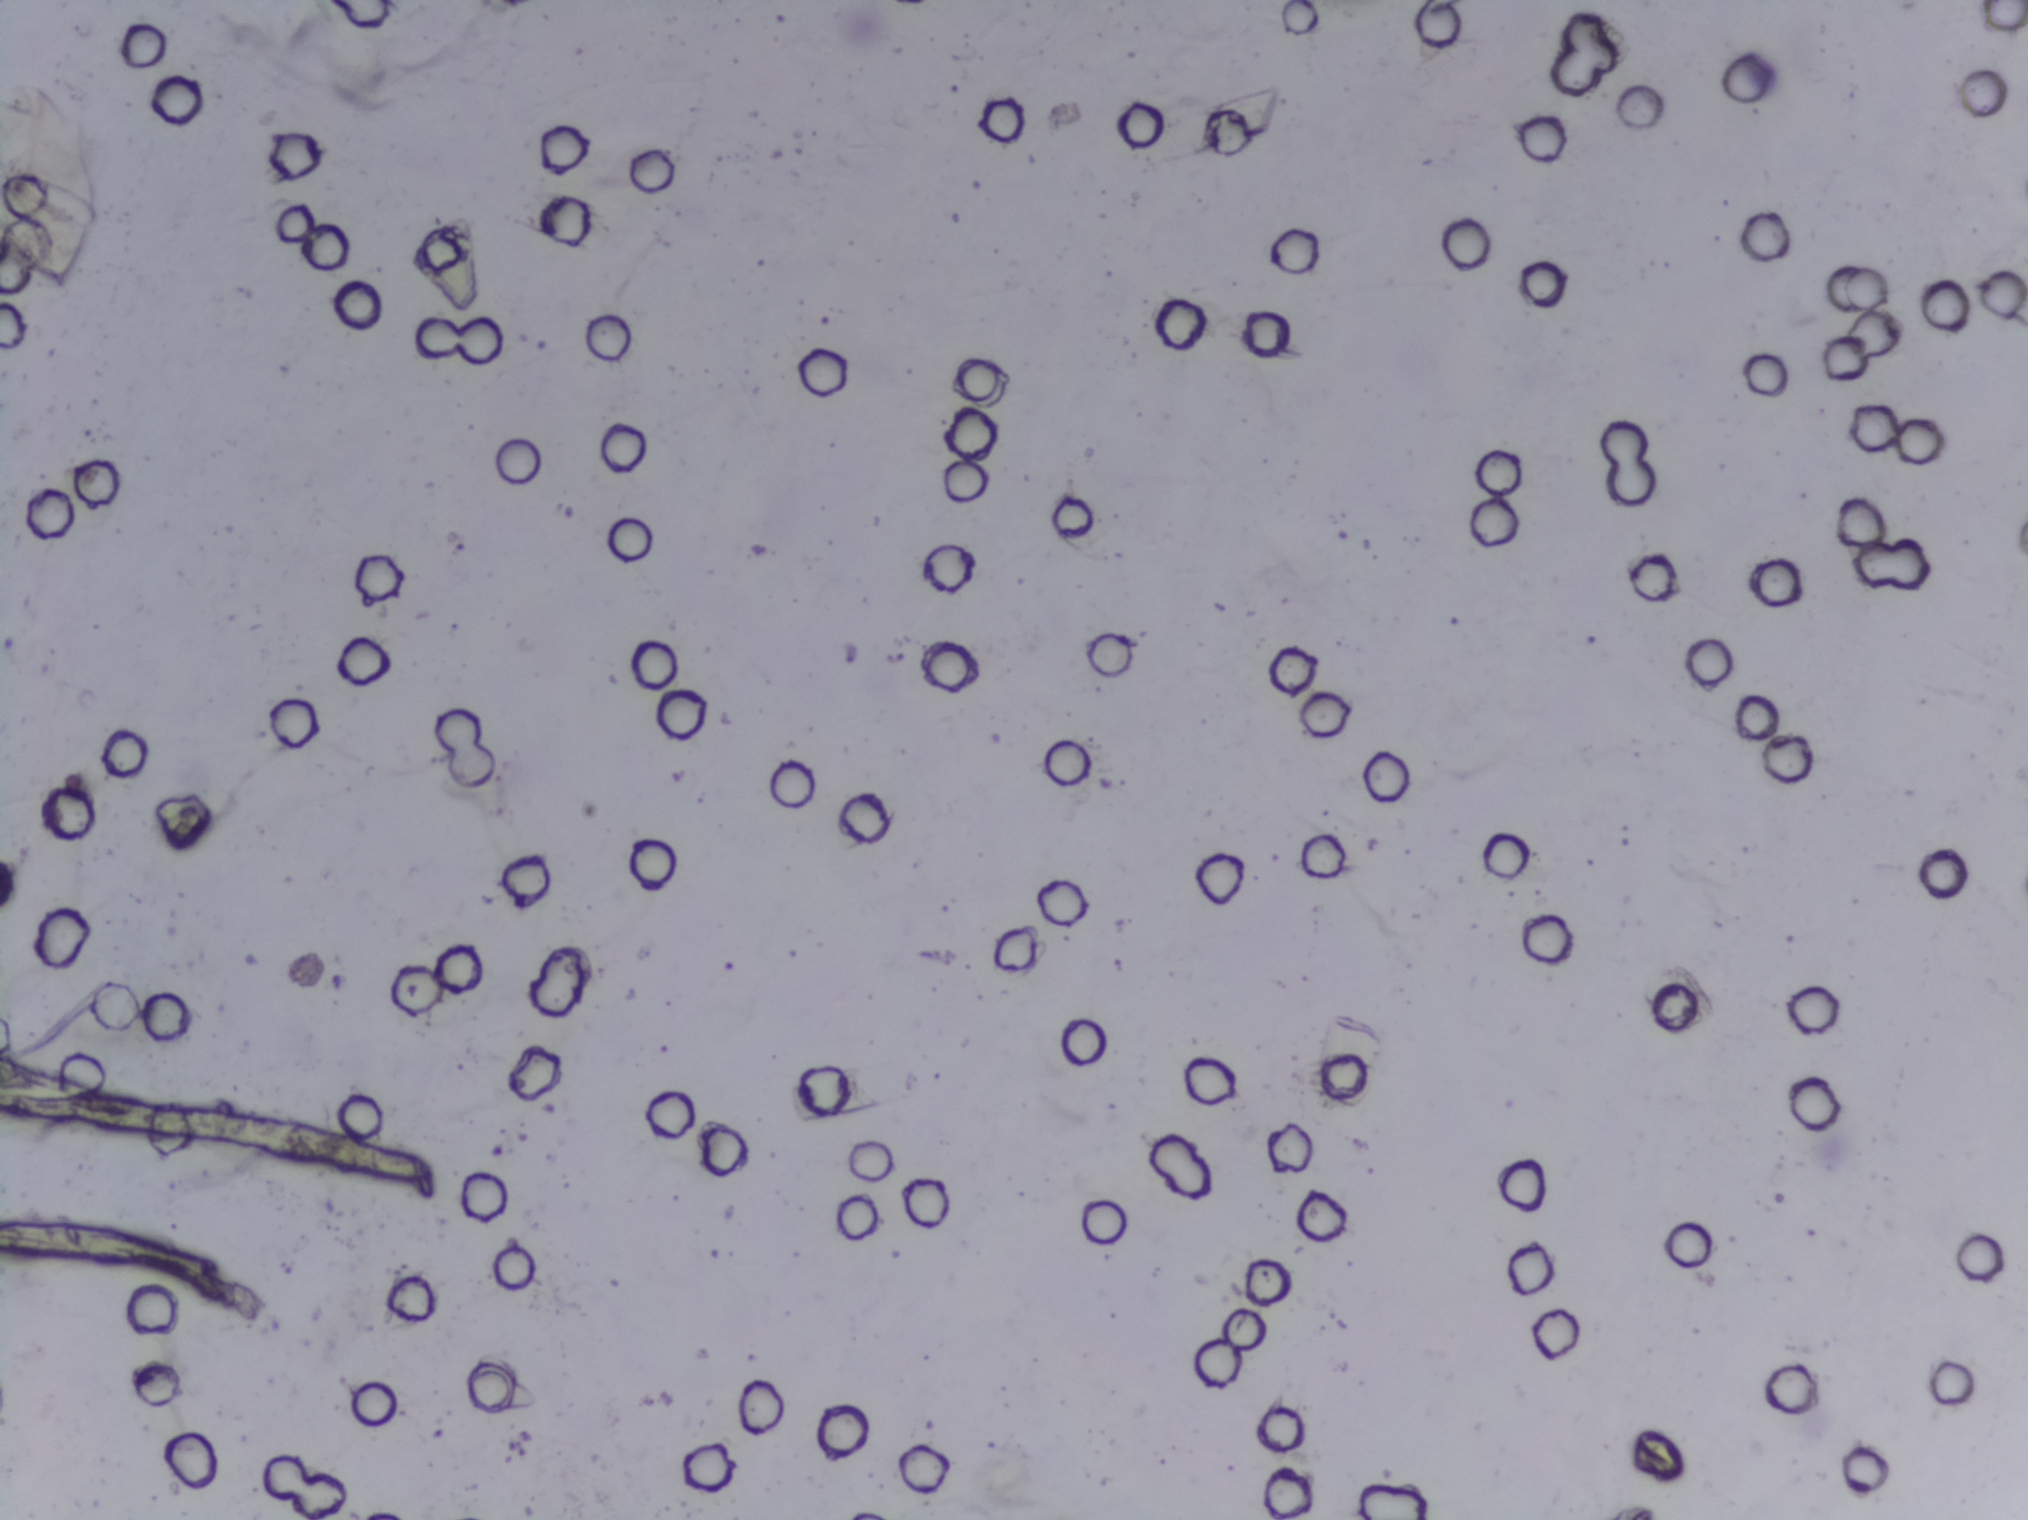
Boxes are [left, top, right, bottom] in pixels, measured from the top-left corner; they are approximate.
One area of this image is outlined as Schistosoma eggs: [0, 74, 98, 294] (reaching the left edge of the frame). About 0.6% of the image's pixels are marked (the marked pixels themselves, not the box around them). An outlined area can hold more than one egg.
One field of view of a urine filter membrane, 4× objective, 2028 × 1520 pixels. Field of view: about 1.5 mm wide and 1.1 mm high.